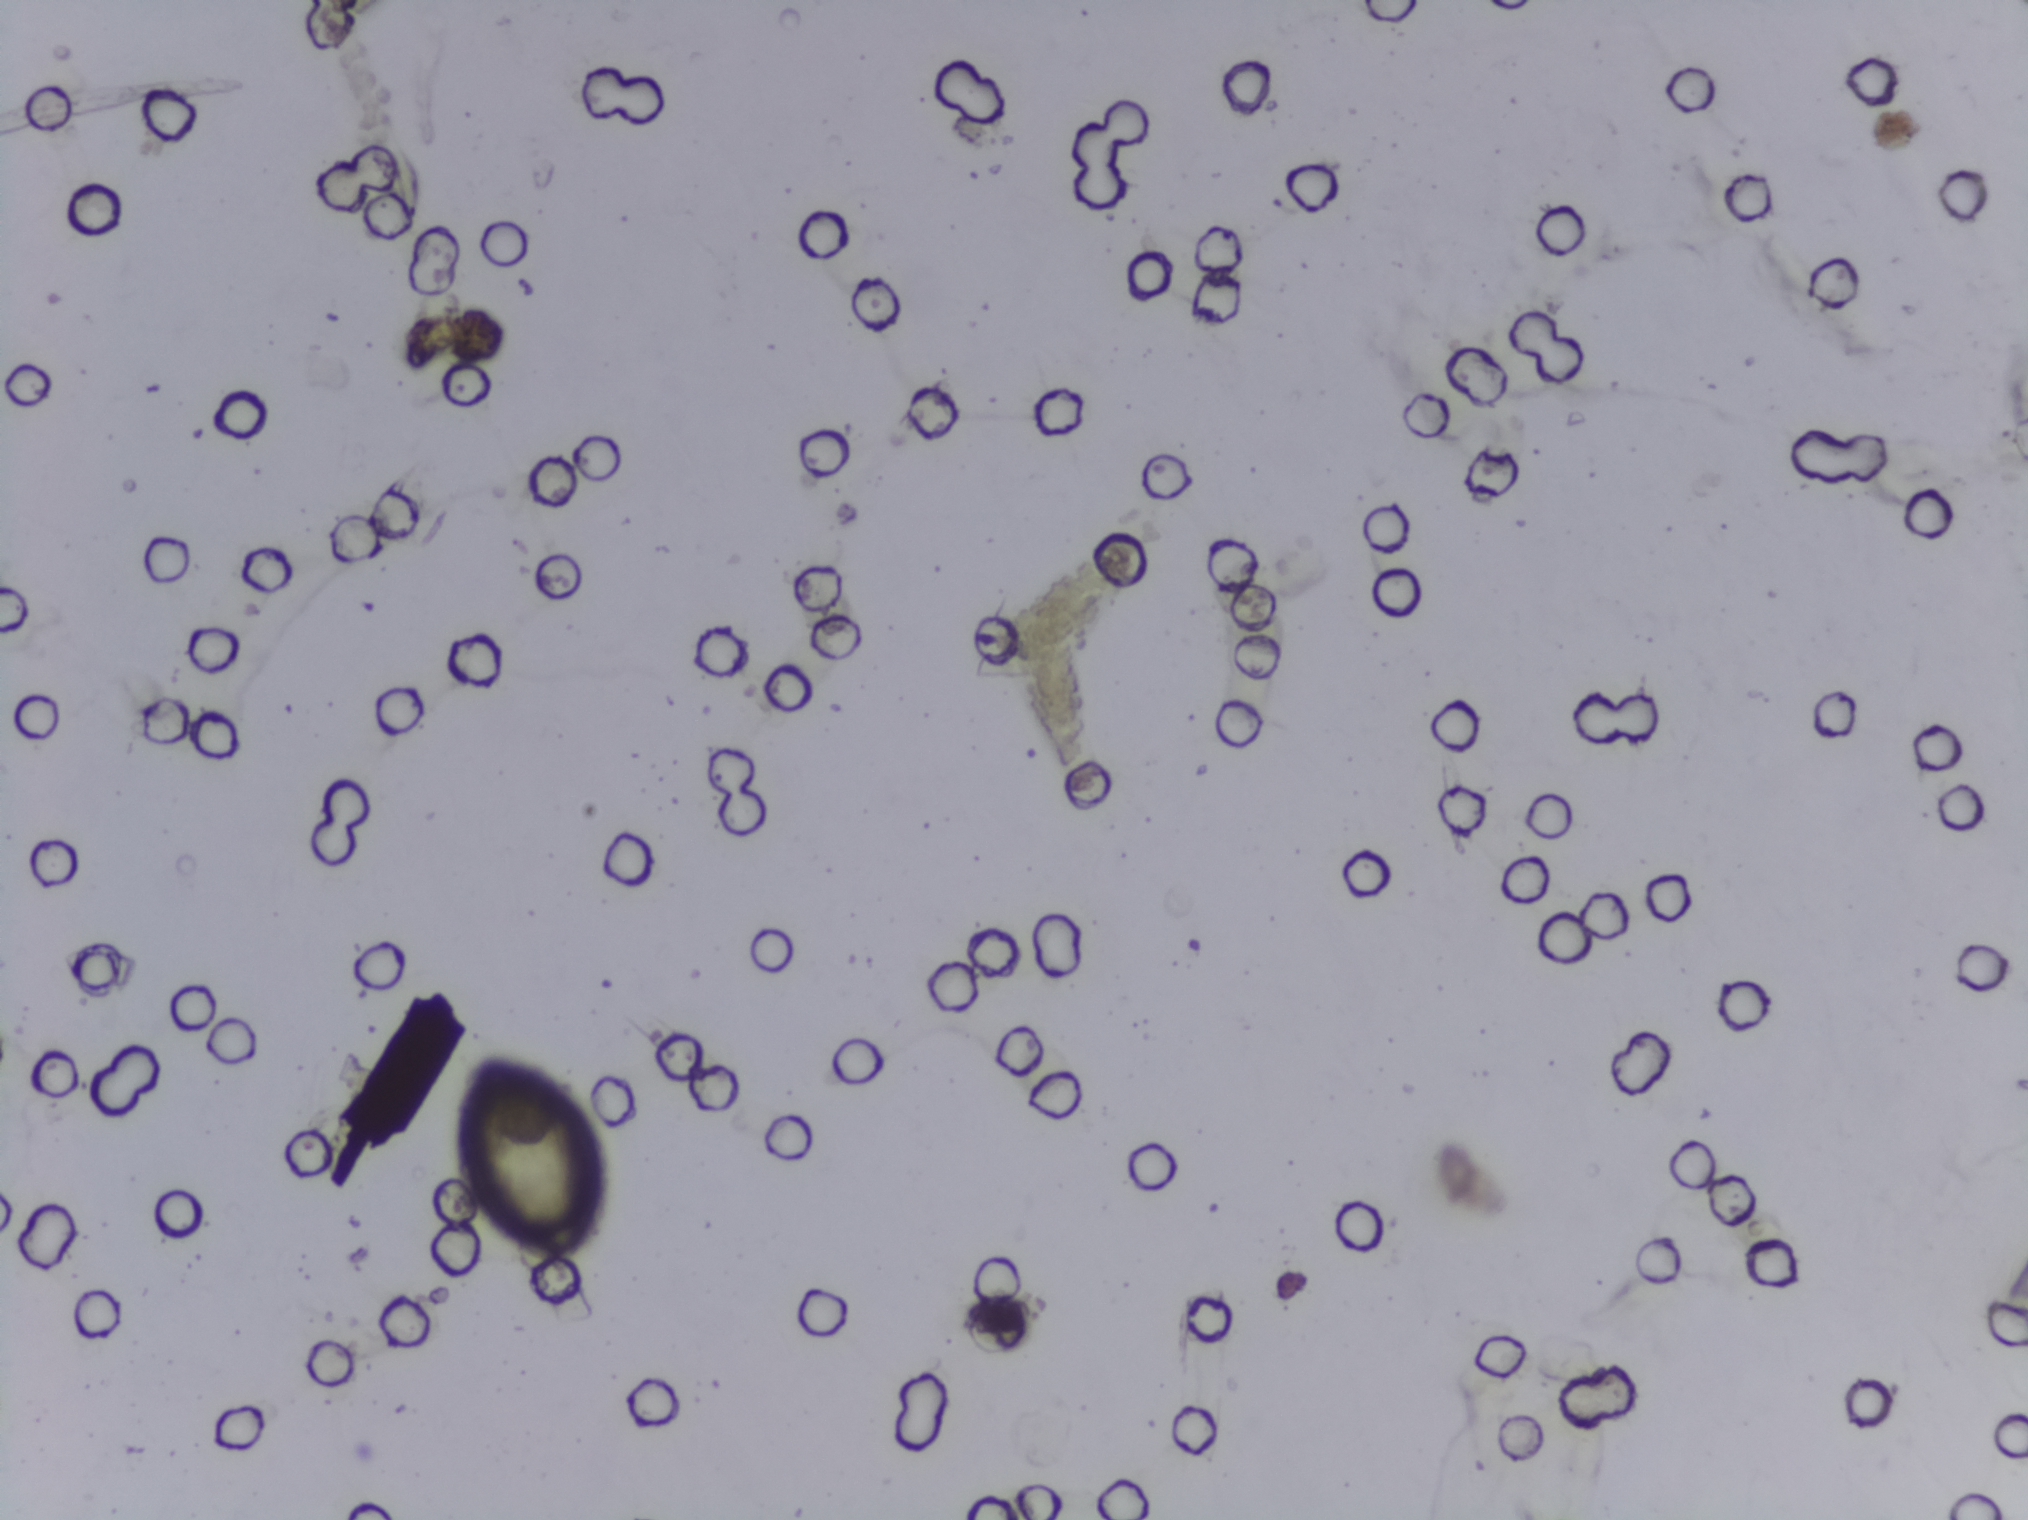
Urine filter membrane photographed through a 4× microscope objective.
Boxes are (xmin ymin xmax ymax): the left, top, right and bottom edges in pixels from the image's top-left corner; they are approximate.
Areas outlined as Schistosoma eggs:
1. (xmin=462 ymin=1050 xmax=591 ymax=1267)
Eggs that touch can end up inside the same outlined area.